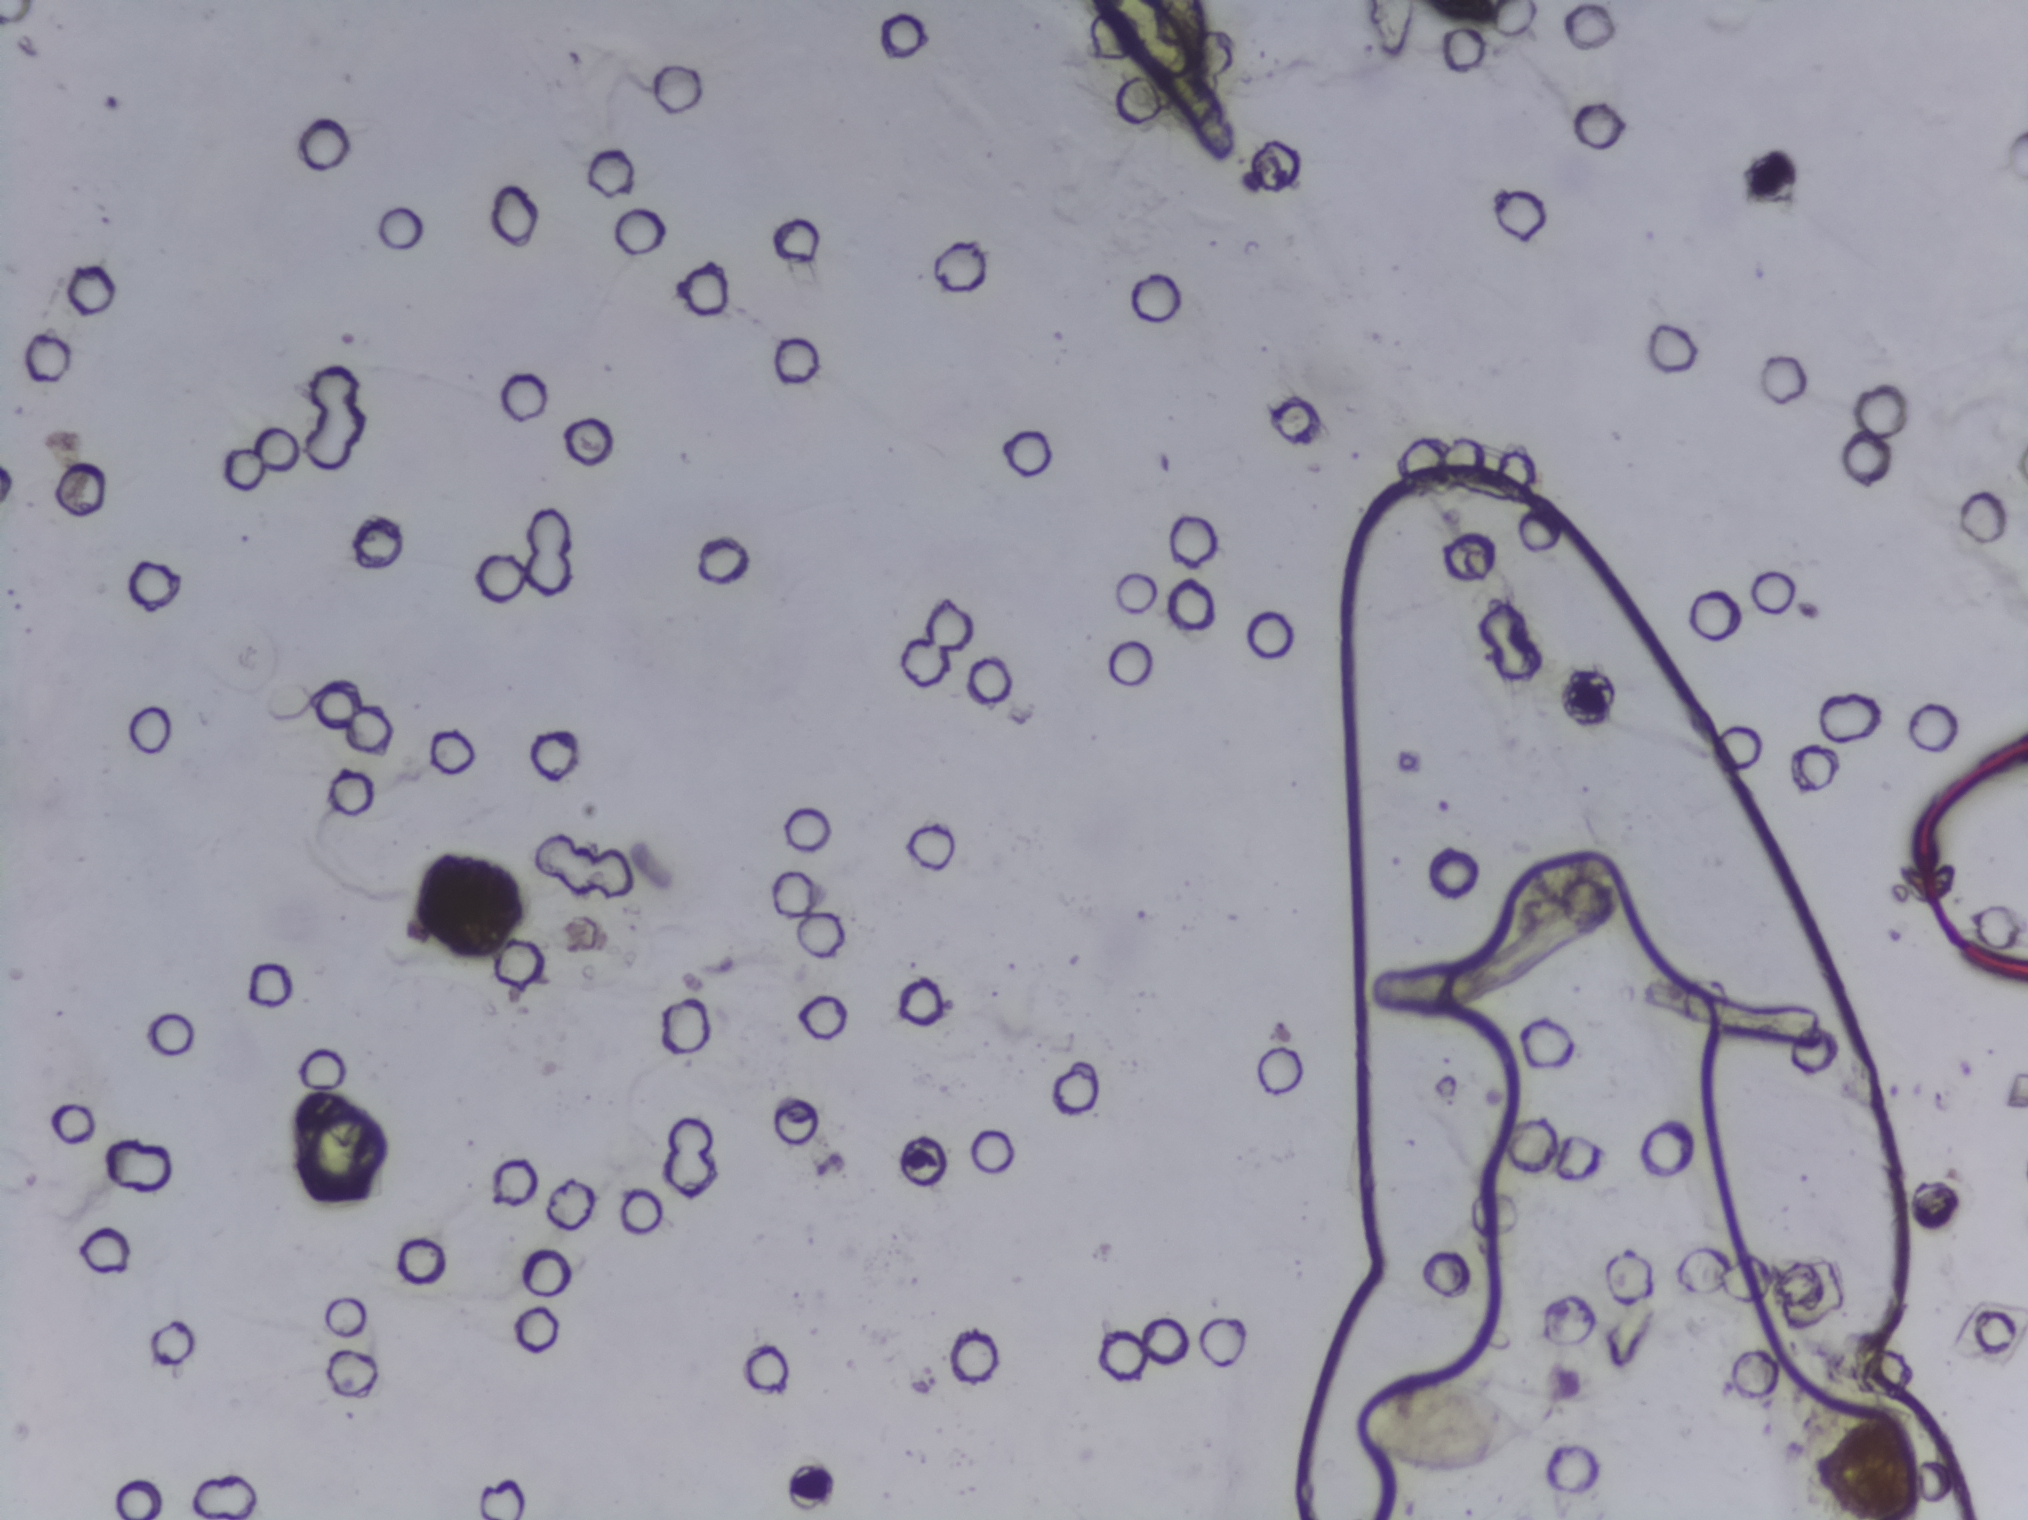
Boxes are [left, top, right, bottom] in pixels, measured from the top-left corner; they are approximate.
Schistosoma egg areas, outlined: [1353, 1373, 1549, 1479]. A single outlined area may contain several eggs.
Photograph from an automated digital microscope: urine filter membrane, 4× objective. The image covers about 1.5 × 1.1 mm of the membrane.